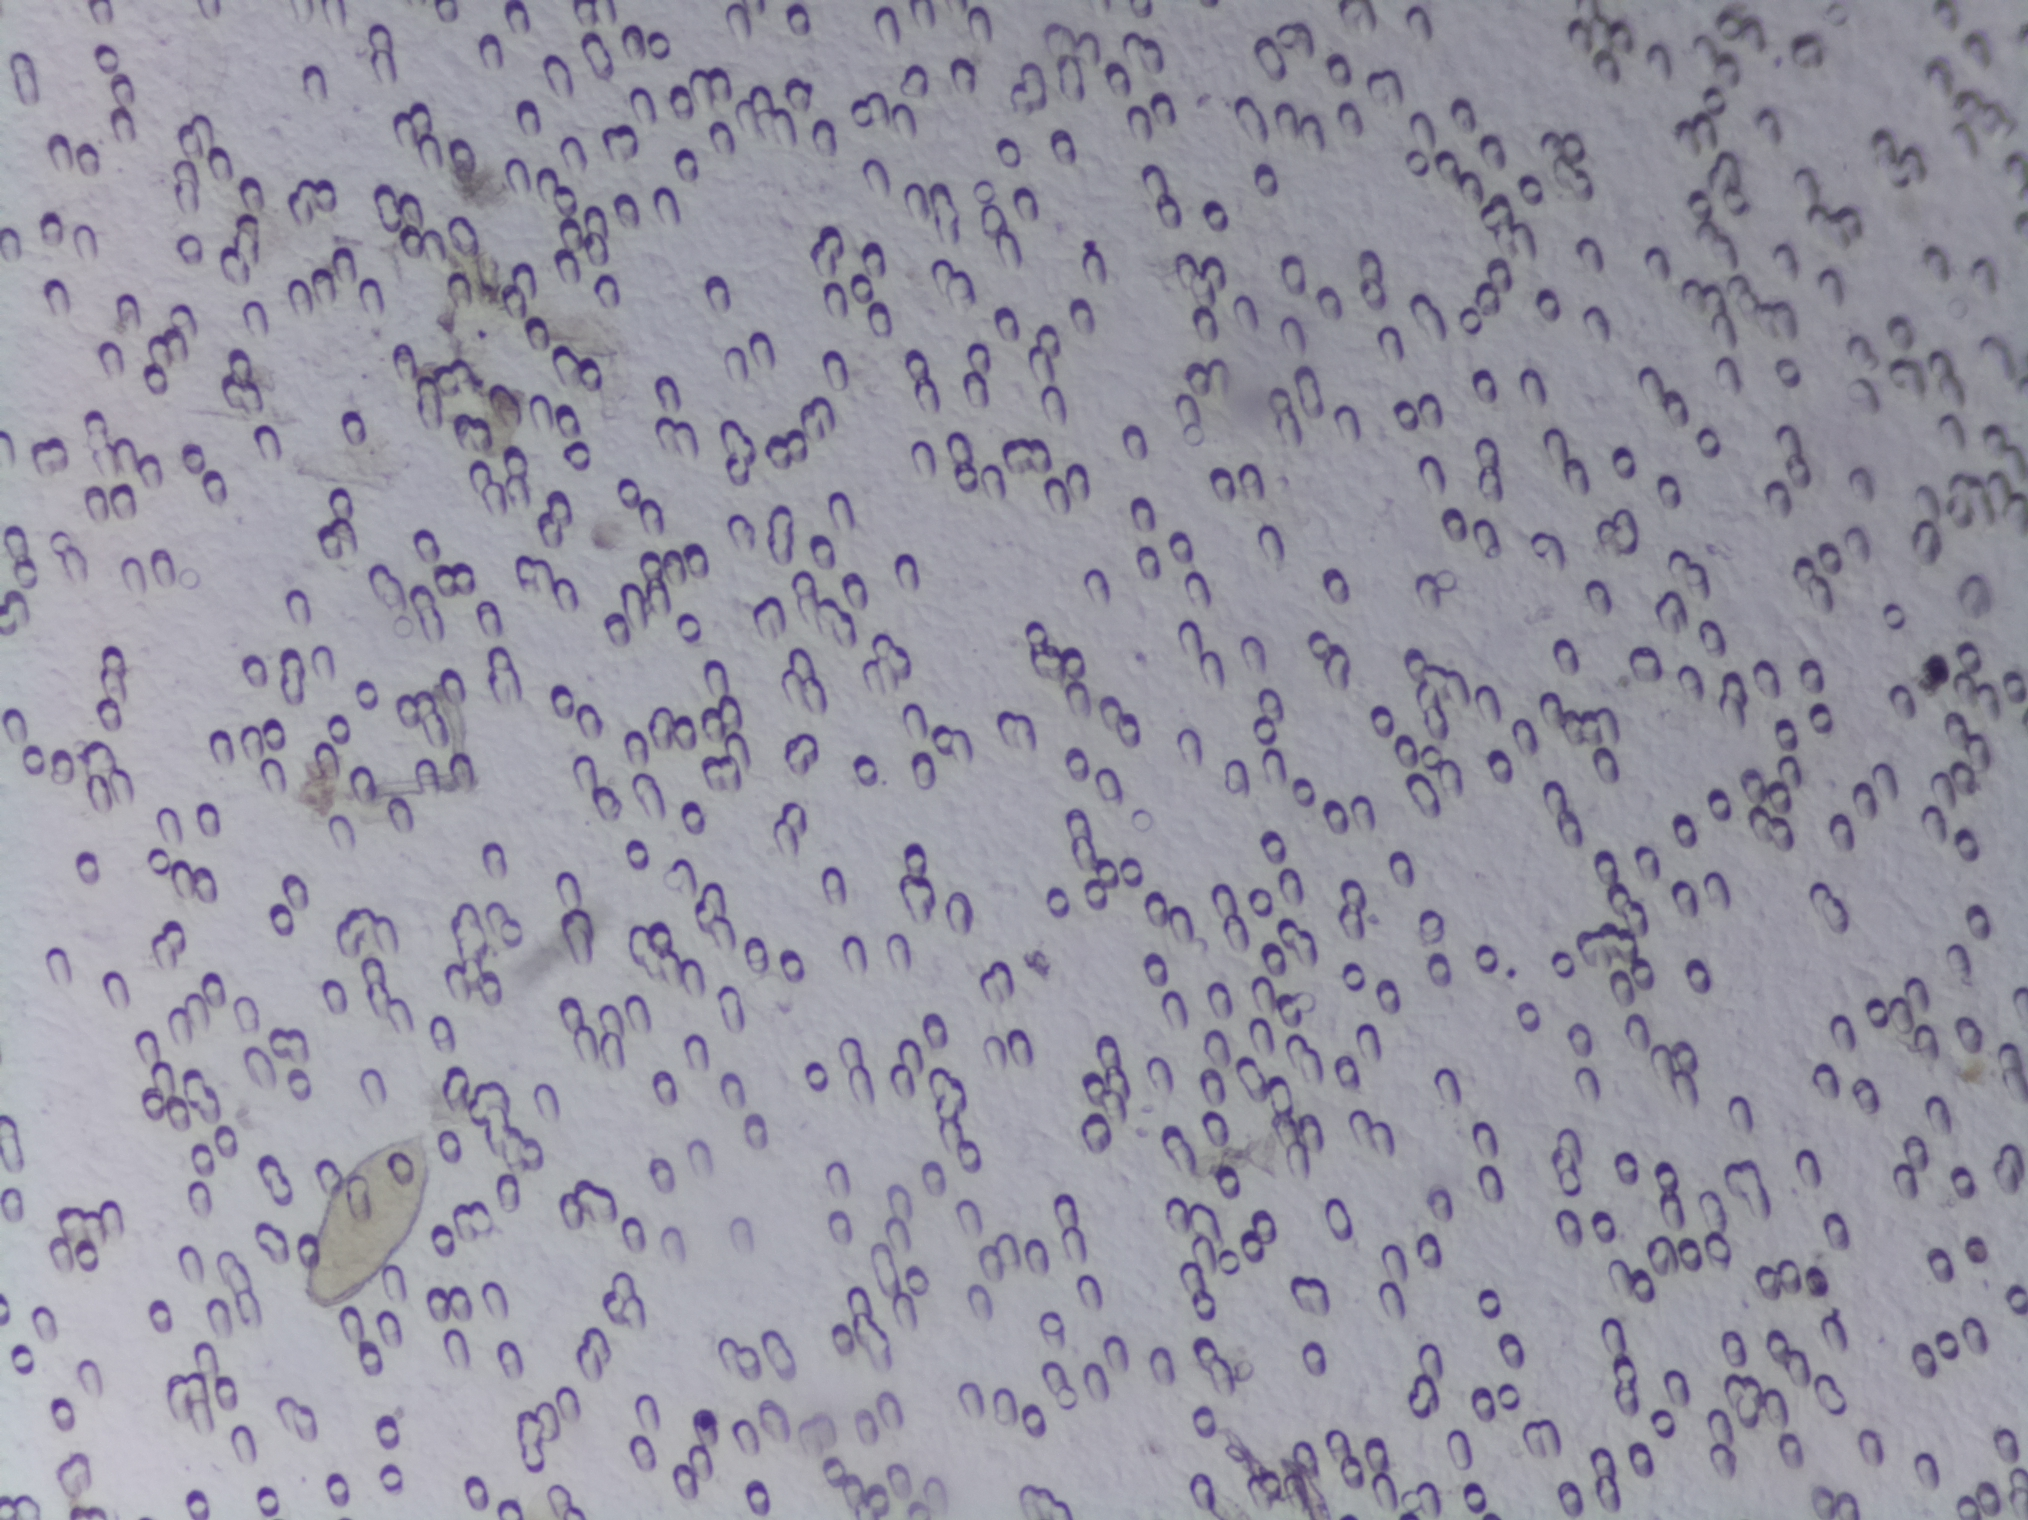
One field of view of a urine filter membrane, 4× objective, 2028 × 1520 pixels.
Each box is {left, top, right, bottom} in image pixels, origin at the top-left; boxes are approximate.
Schistosoma egg areas, outlined: {294, 1104, 451, 1340}. An outlined area can hold more than one egg.